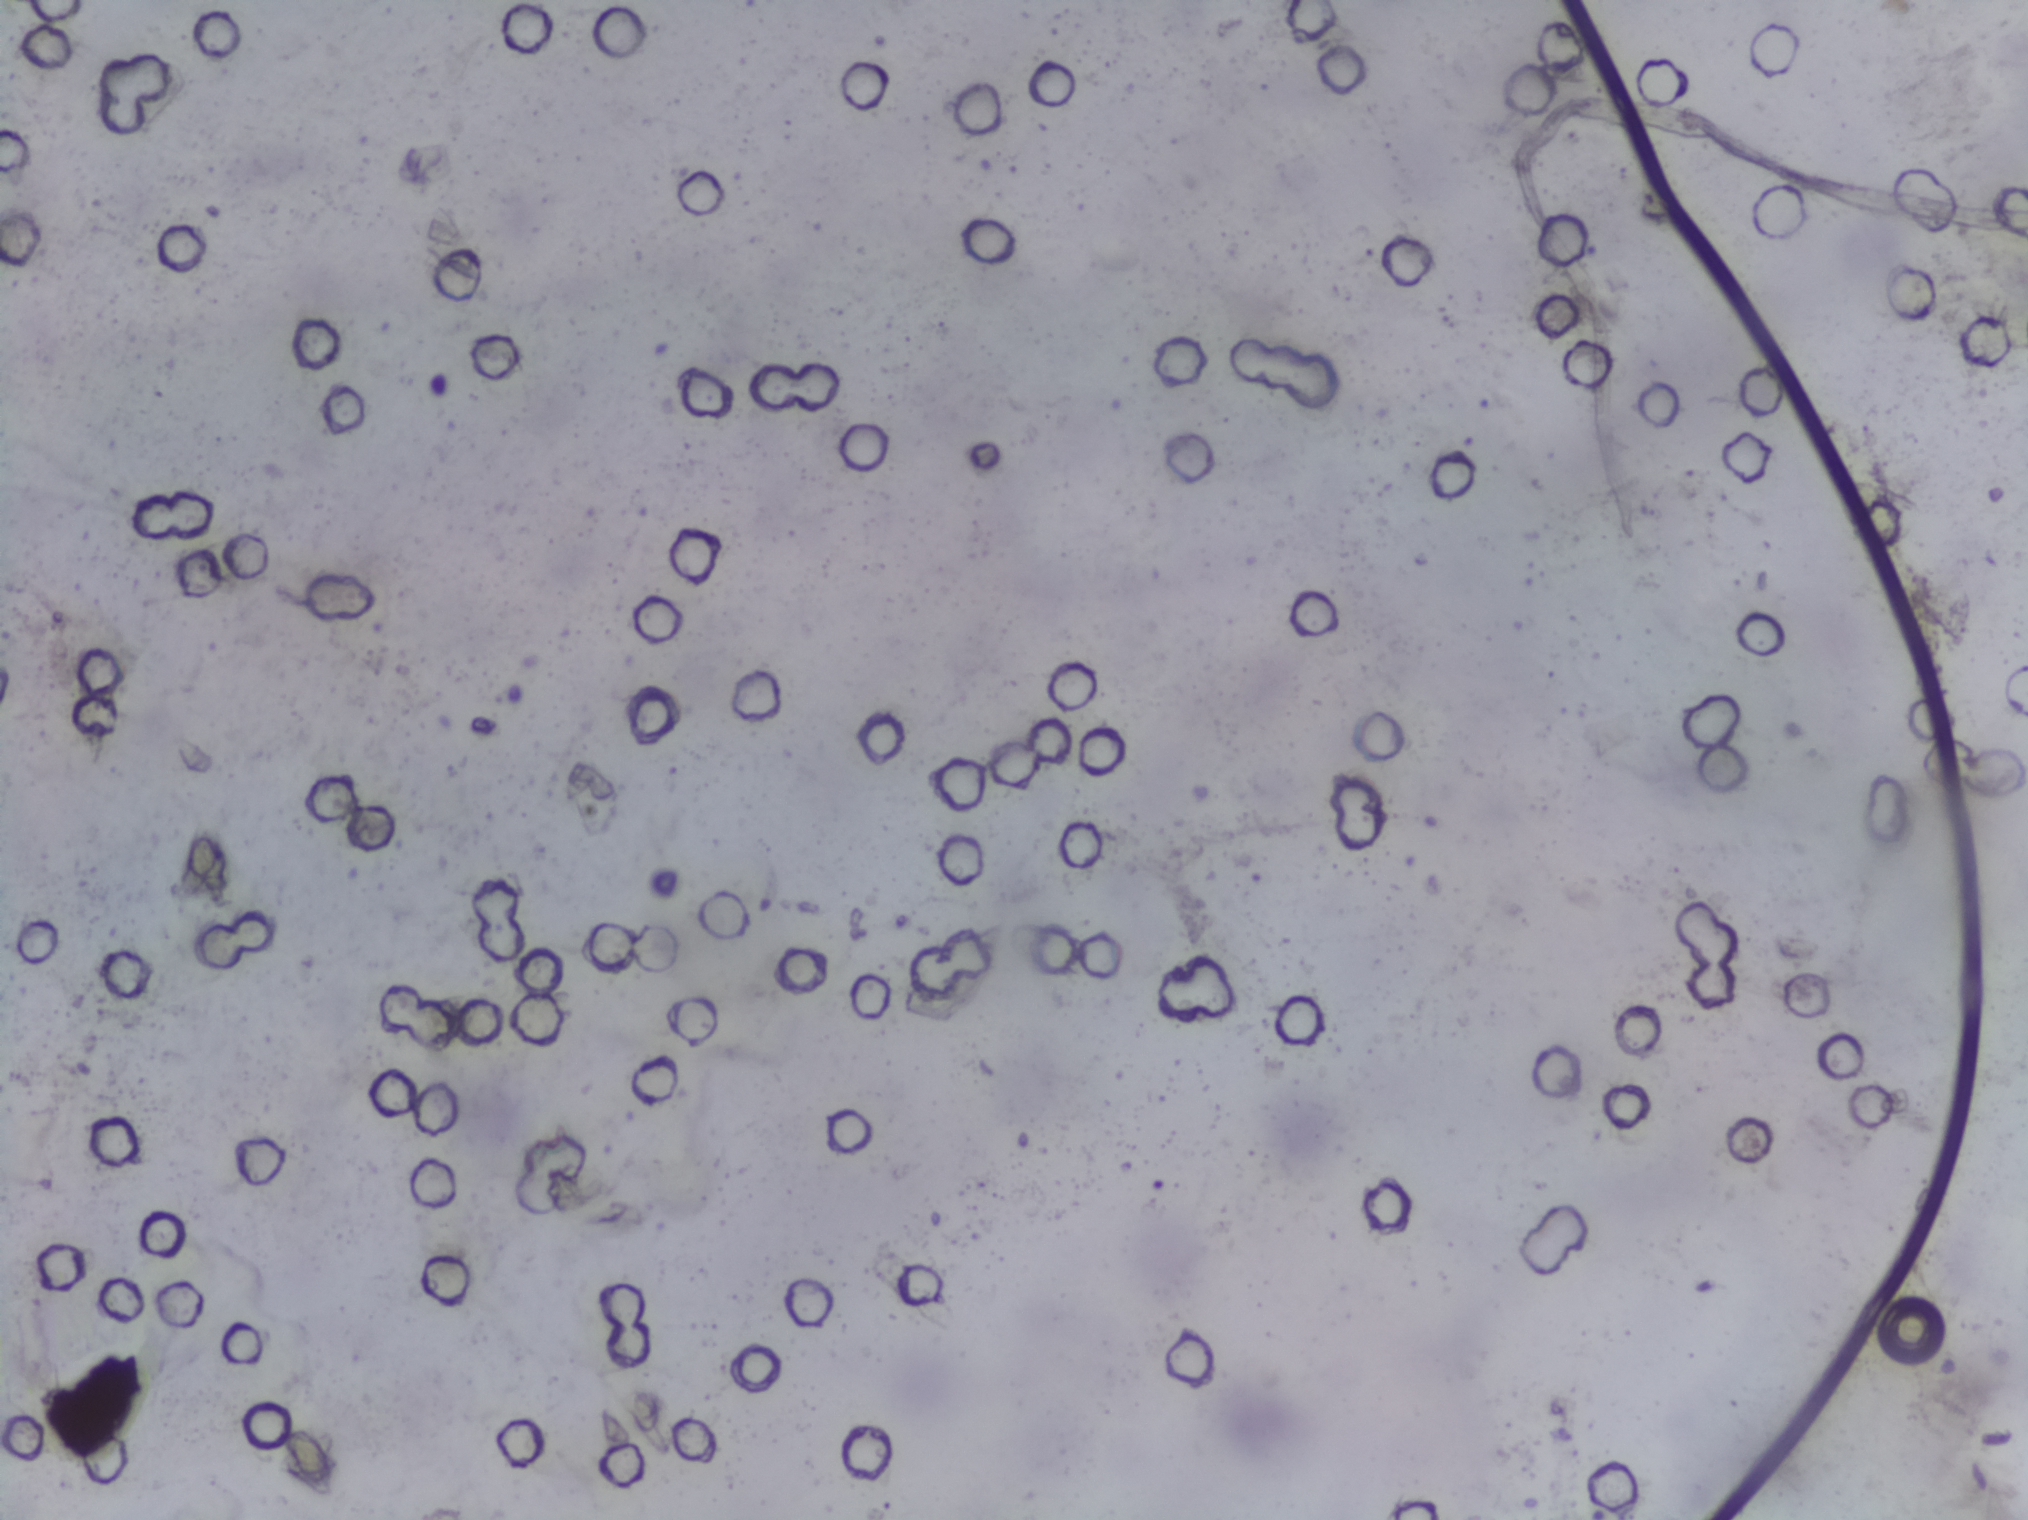
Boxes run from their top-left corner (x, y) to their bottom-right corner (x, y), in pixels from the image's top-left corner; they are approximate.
No area of this image was outlined as a Schistosoma egg.
One field of view of a urine filter membrane, 4× objective, 2028 × 1520 pixels.